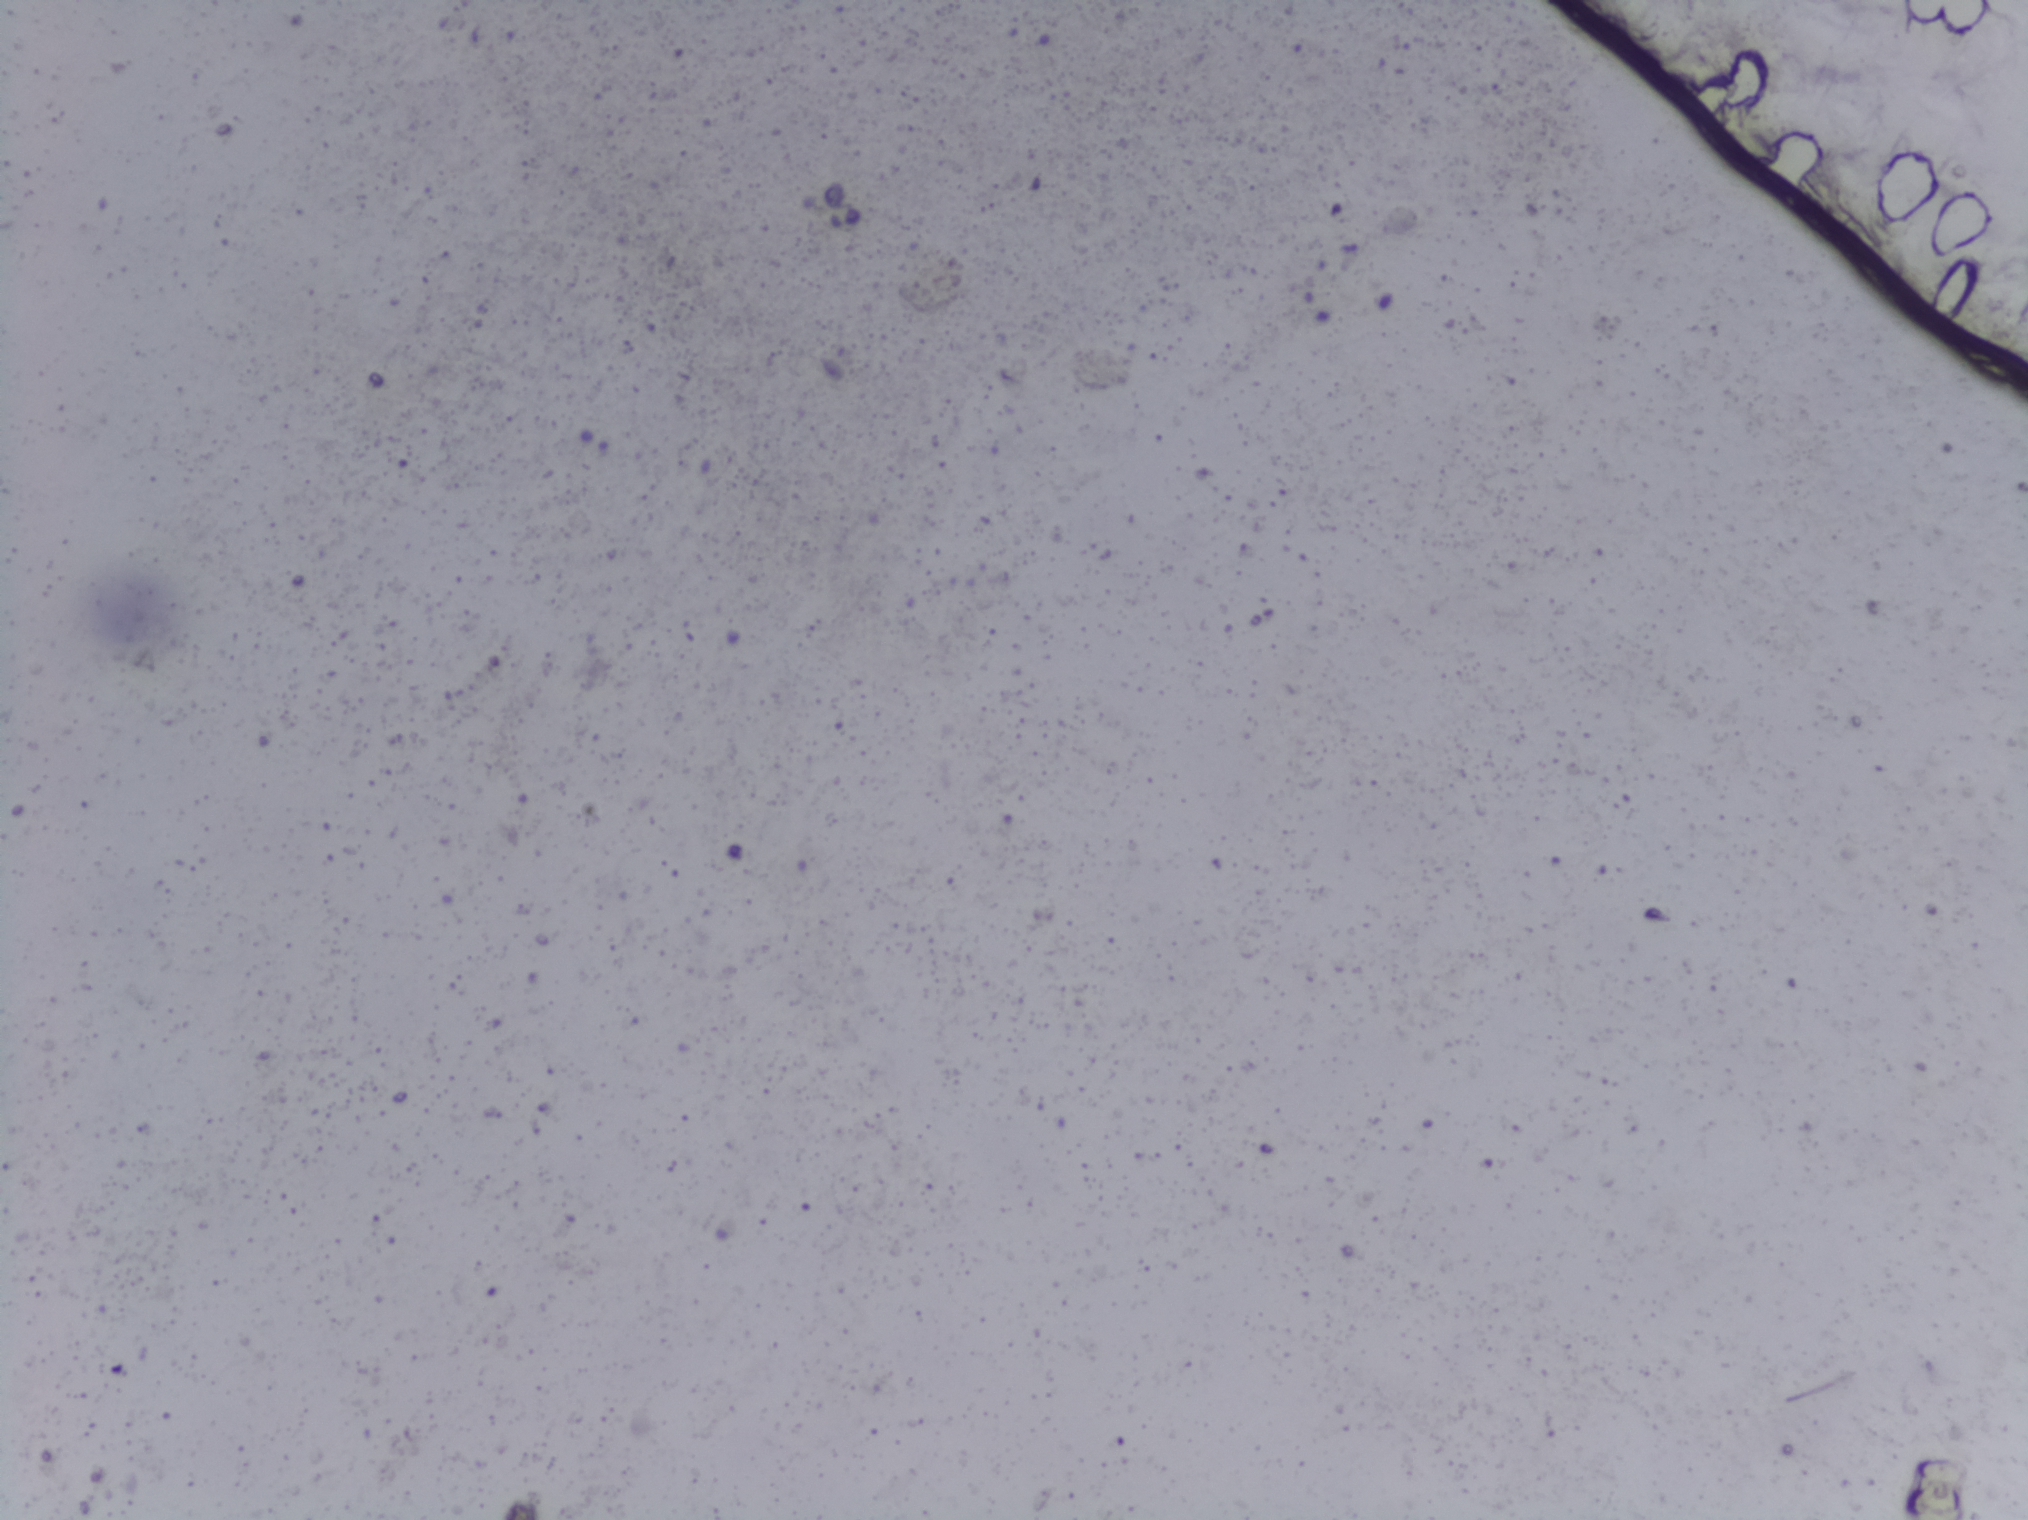
Photomicrograph of a urine filtration membrane, 4× objective.
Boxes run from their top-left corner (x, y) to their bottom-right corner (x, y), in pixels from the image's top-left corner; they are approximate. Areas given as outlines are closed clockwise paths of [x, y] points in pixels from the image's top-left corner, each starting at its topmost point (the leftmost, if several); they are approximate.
No Schistosoma egg is outlined in this image's expert annotation.